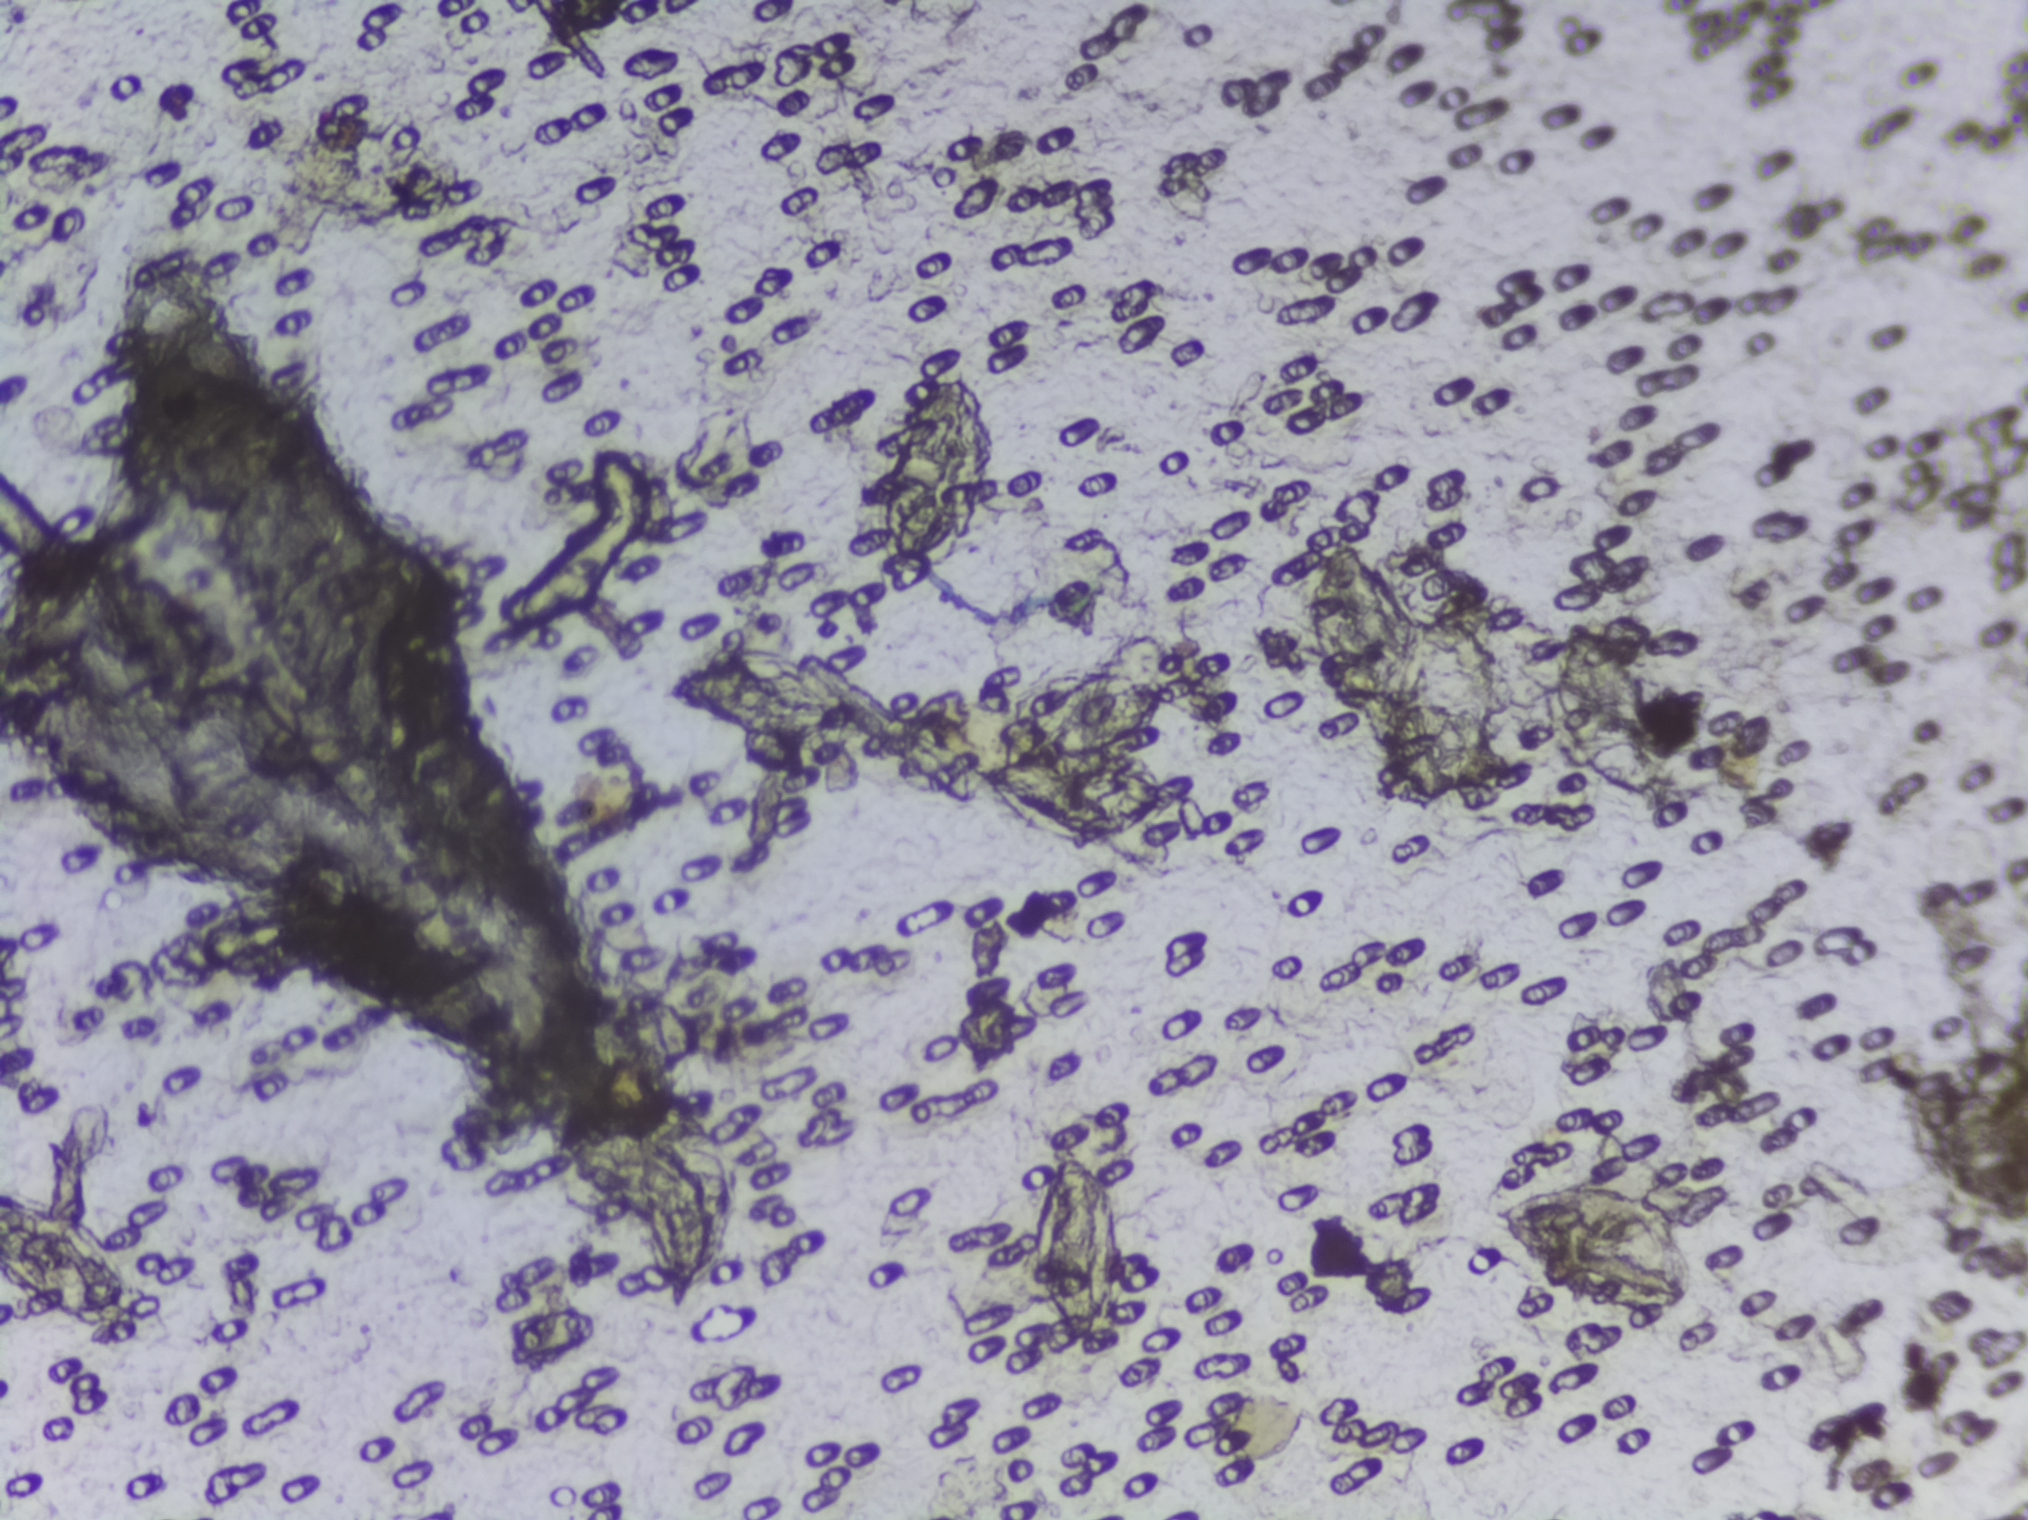
Microscope photograph (4× objective) of a membrane that a urine sample was filtered through. Field of view: about 1.5 mm wide and 1.1 mm high.
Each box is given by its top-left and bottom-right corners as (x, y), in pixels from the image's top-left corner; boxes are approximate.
Schistosoma eggs are outlined in nine areas of this image, listed from left to right: top-left (0, 1187), bottom-right (141, 1336) (reaching the left edge of the frame); top-left (552, 1106), bottom-right (734, 1316); top-left (657, 636), bottom-right (876, 758); top-left (881, 364), bottom-right (1003, 576); top-left (969, 667), bottom-right (1171, 842); top-left (1006, 1143), bottom-right (1136, 1362); top-left (1299, 524), bottom-right (1500, 797); top-left (1481, 1176), bottom-right (1695, 1329); top-left (1545, 618), bottom-right (1678, 802). The marked pixels themselves, not the boxes around them, cover about 6.4% of the image. An outlined area can hold more than one egg.